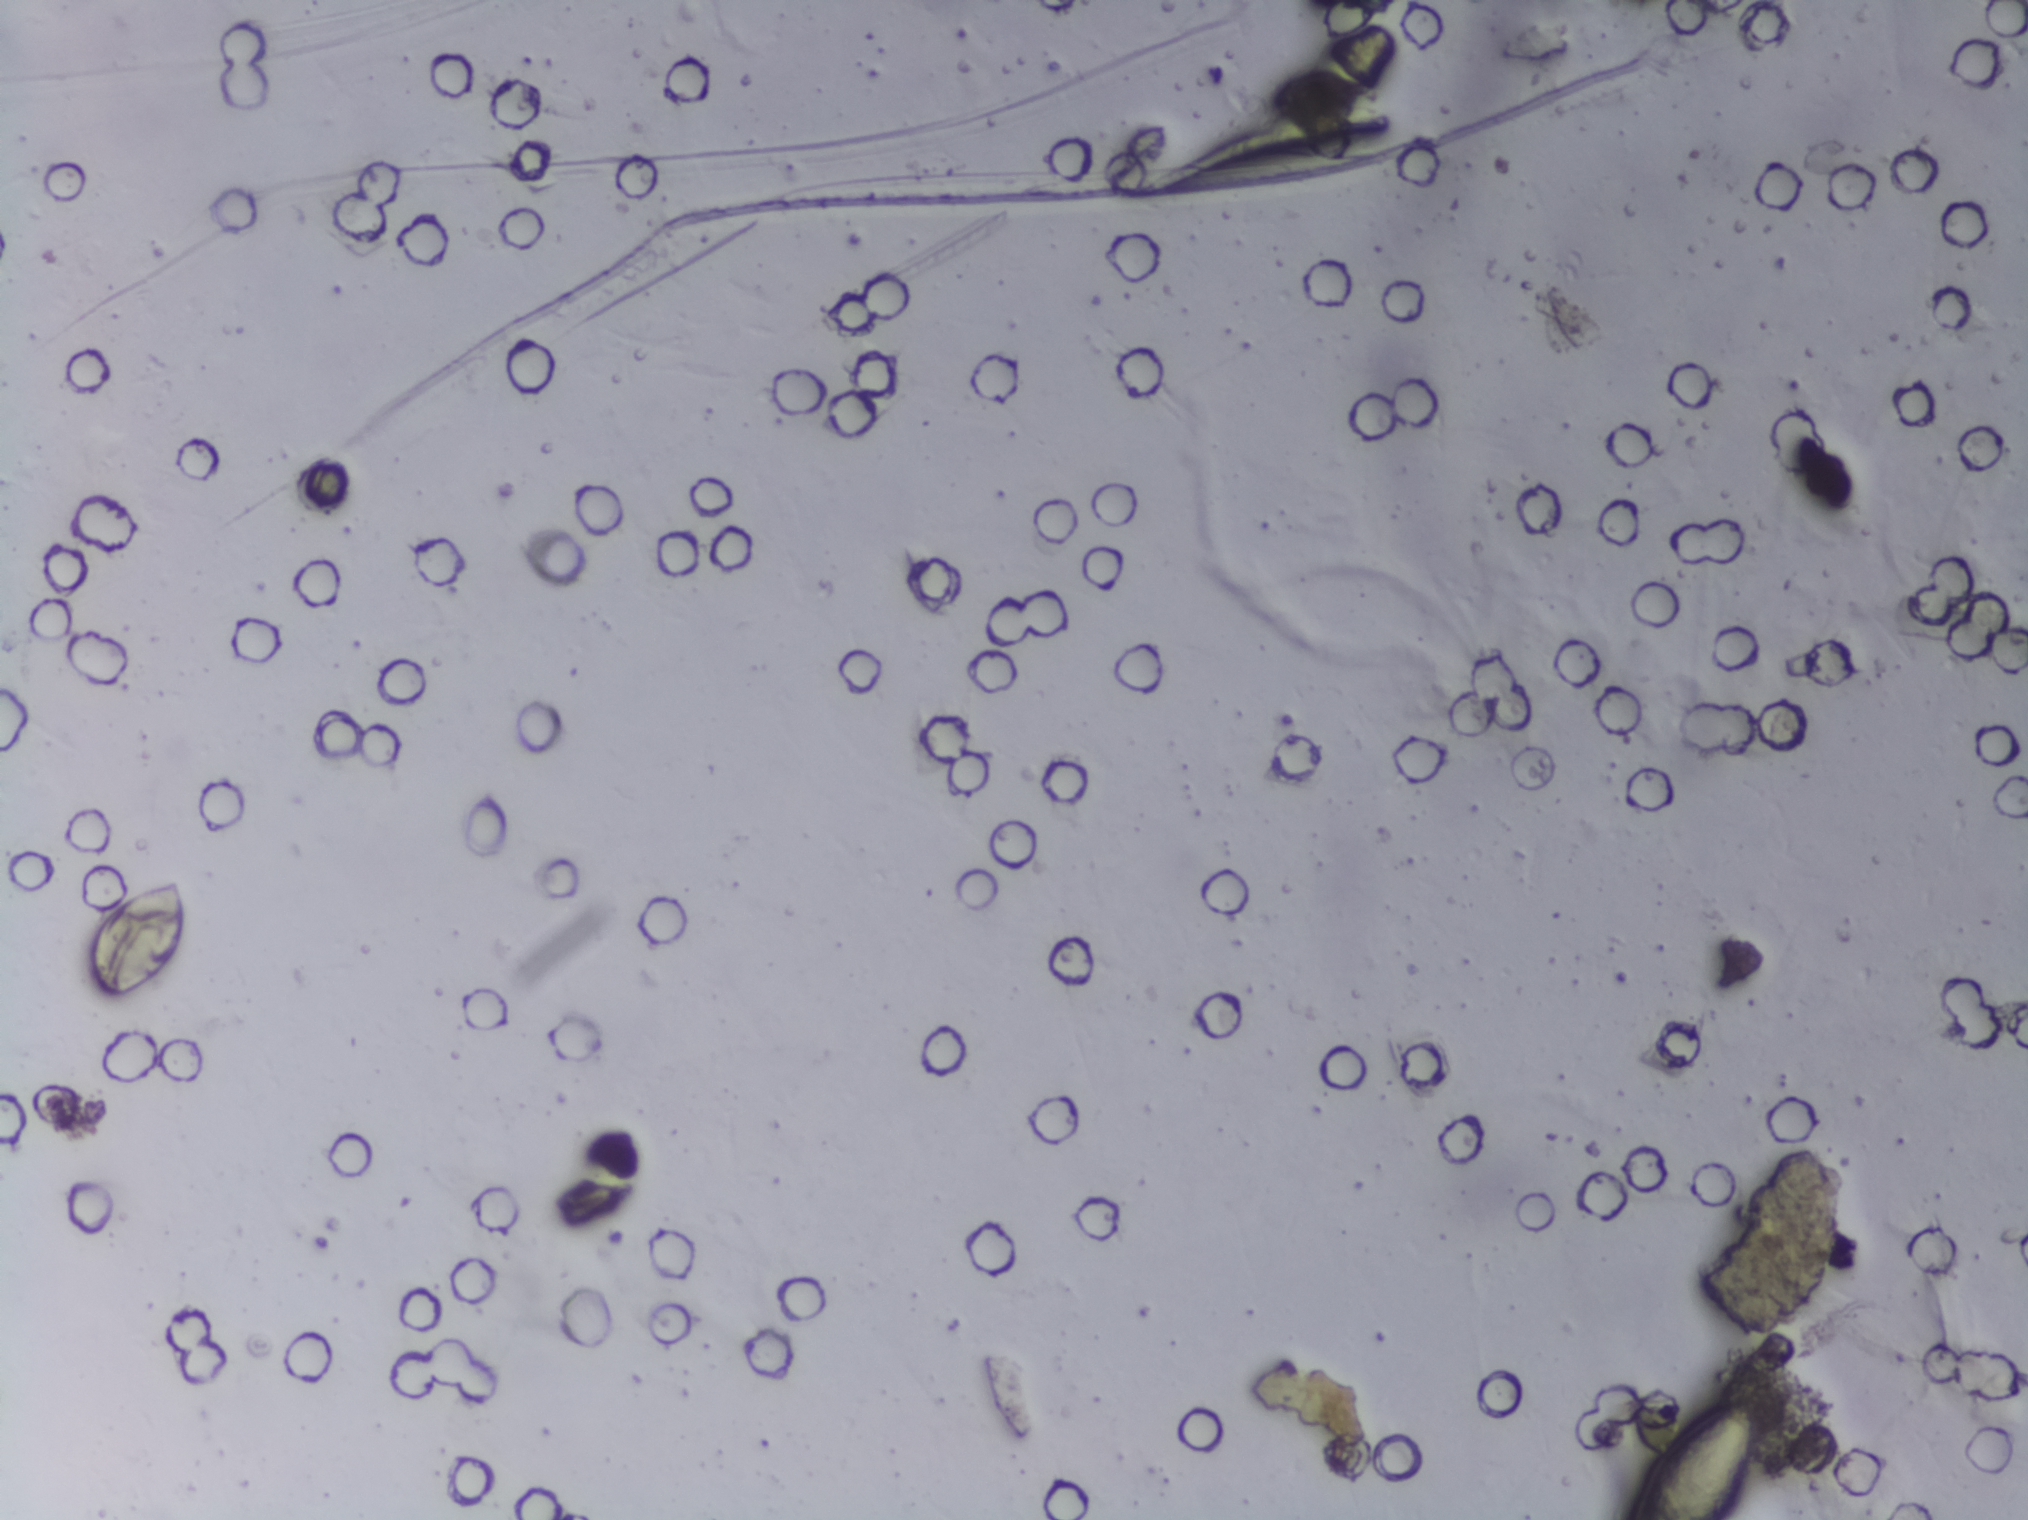
Photograph from an automated digital microscope: urine filter membrane, 4× objective.
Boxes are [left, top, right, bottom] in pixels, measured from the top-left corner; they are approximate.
Areas outlined as Schistosoma eggs, left to right:
1. [86, 875, 189, 1006]
2. [1625, 1396, 1757, 1519] (reaching the bottom edge of the frame)
The marked pixels themselves, not the boxes around them, cover about 0.7% of the image. A single outlined area may contain several eggs. Any one outlined egg may, rarely, be S. mansoni rather than S. haematobium.